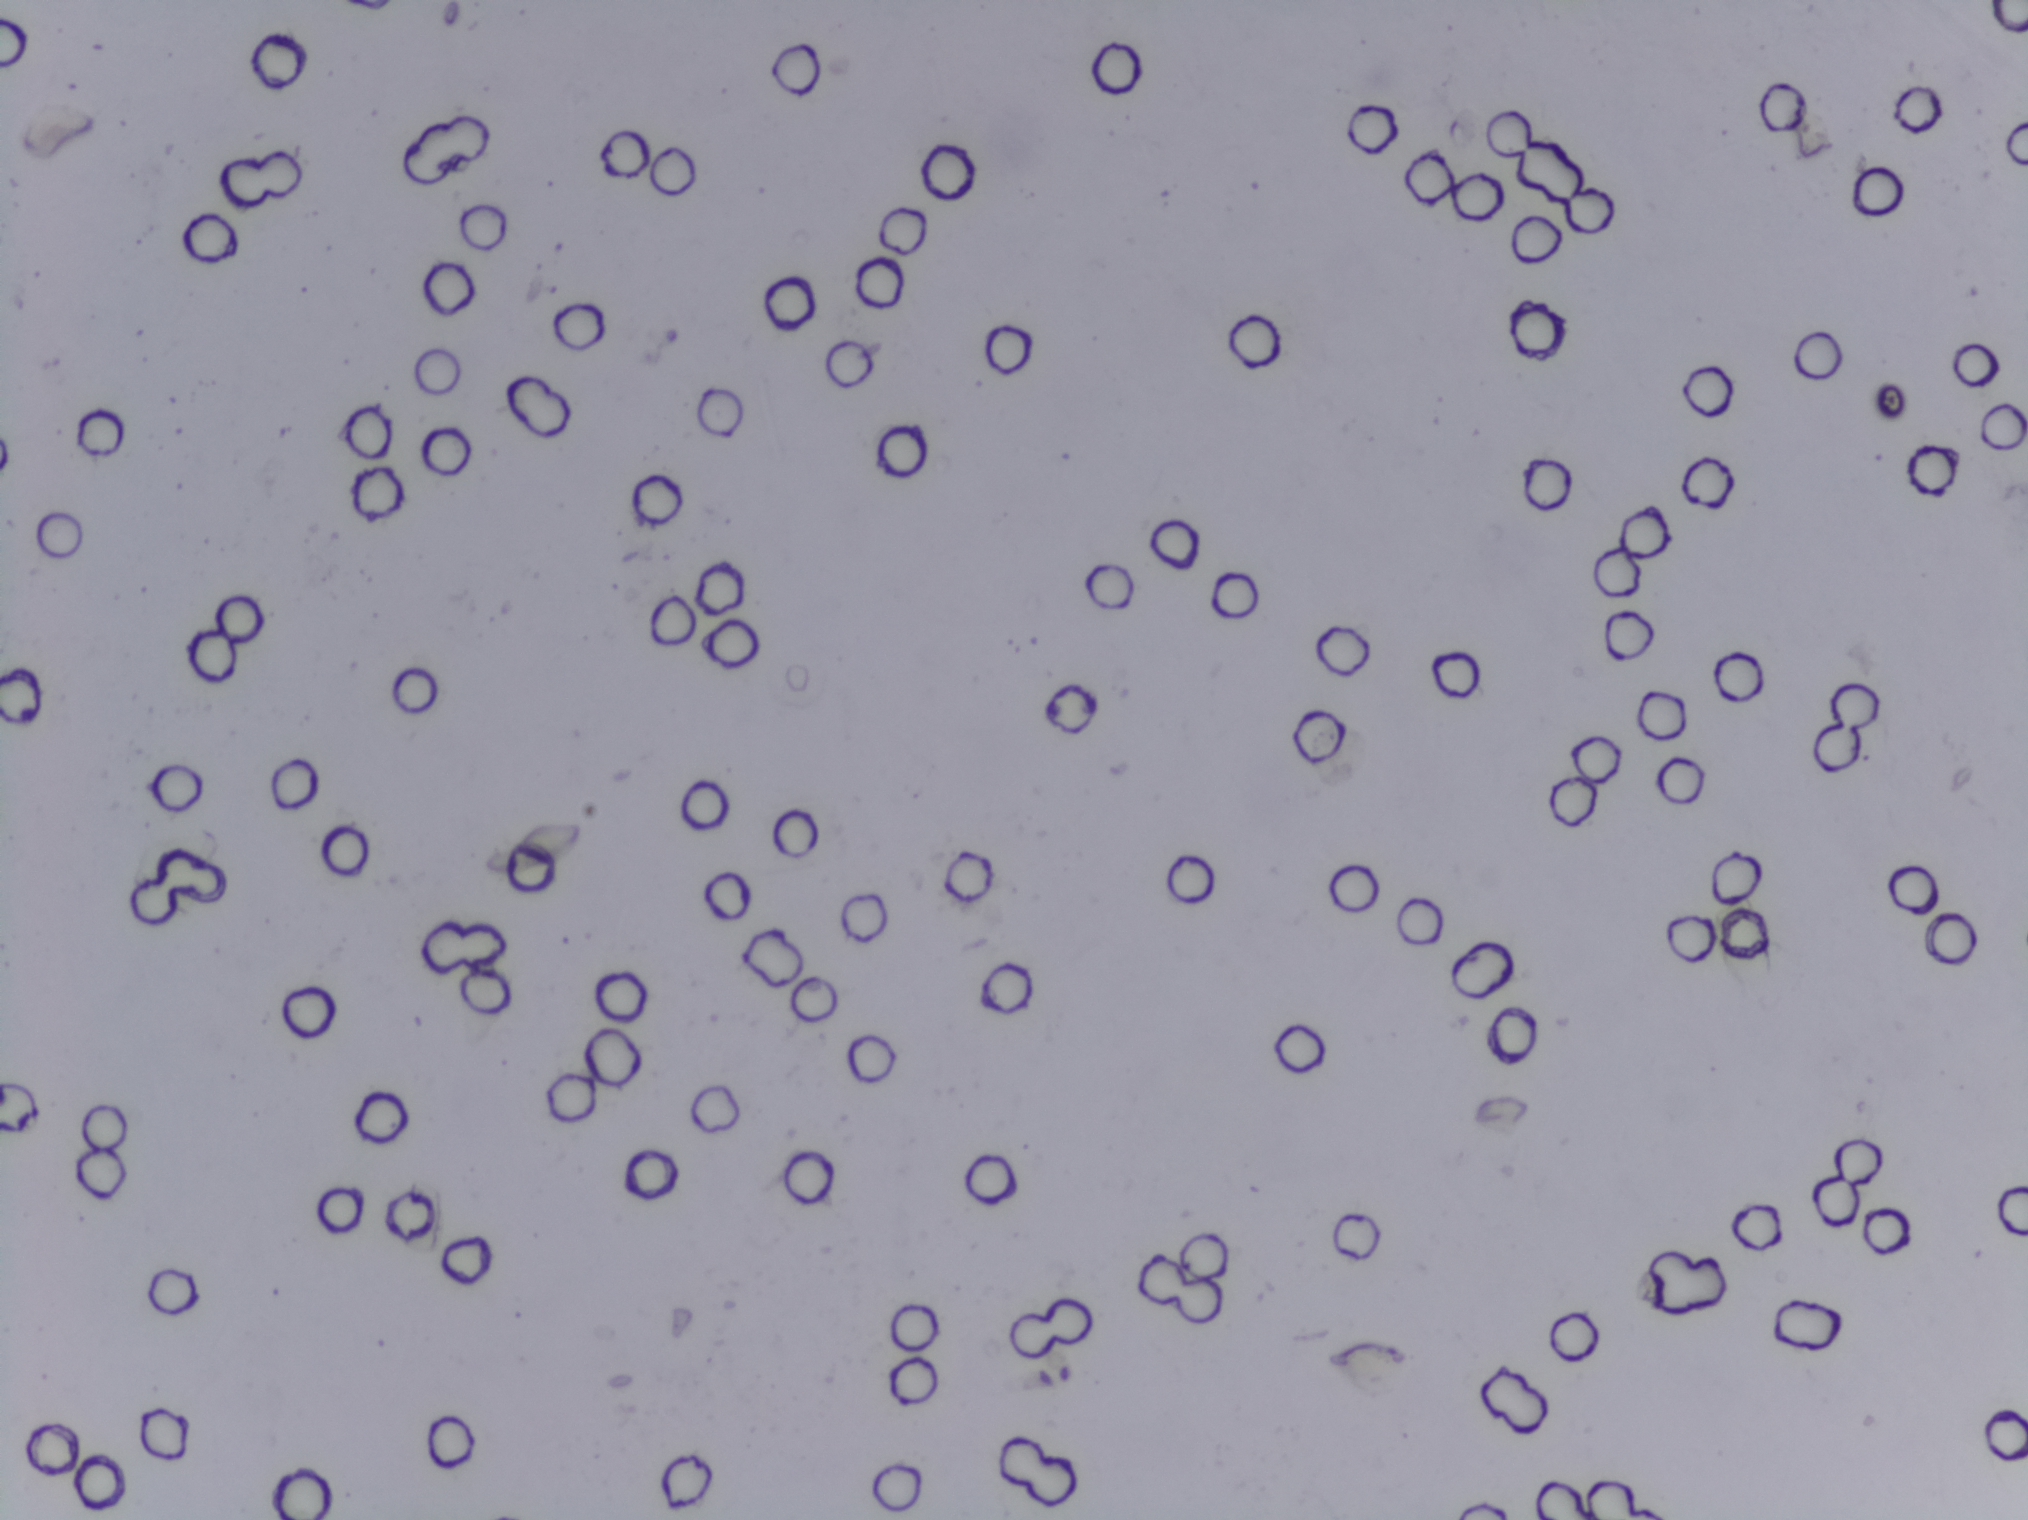
Urine filter membrane photographed through a 4× microscope objective.
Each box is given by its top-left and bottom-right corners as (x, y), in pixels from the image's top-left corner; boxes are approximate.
No area of this image was outlined as a Schistosoma egg.